Photomicrograph of a urine filtration membrane, 4× objective. The field of view is about 1.5 mm × 1.1 mm.
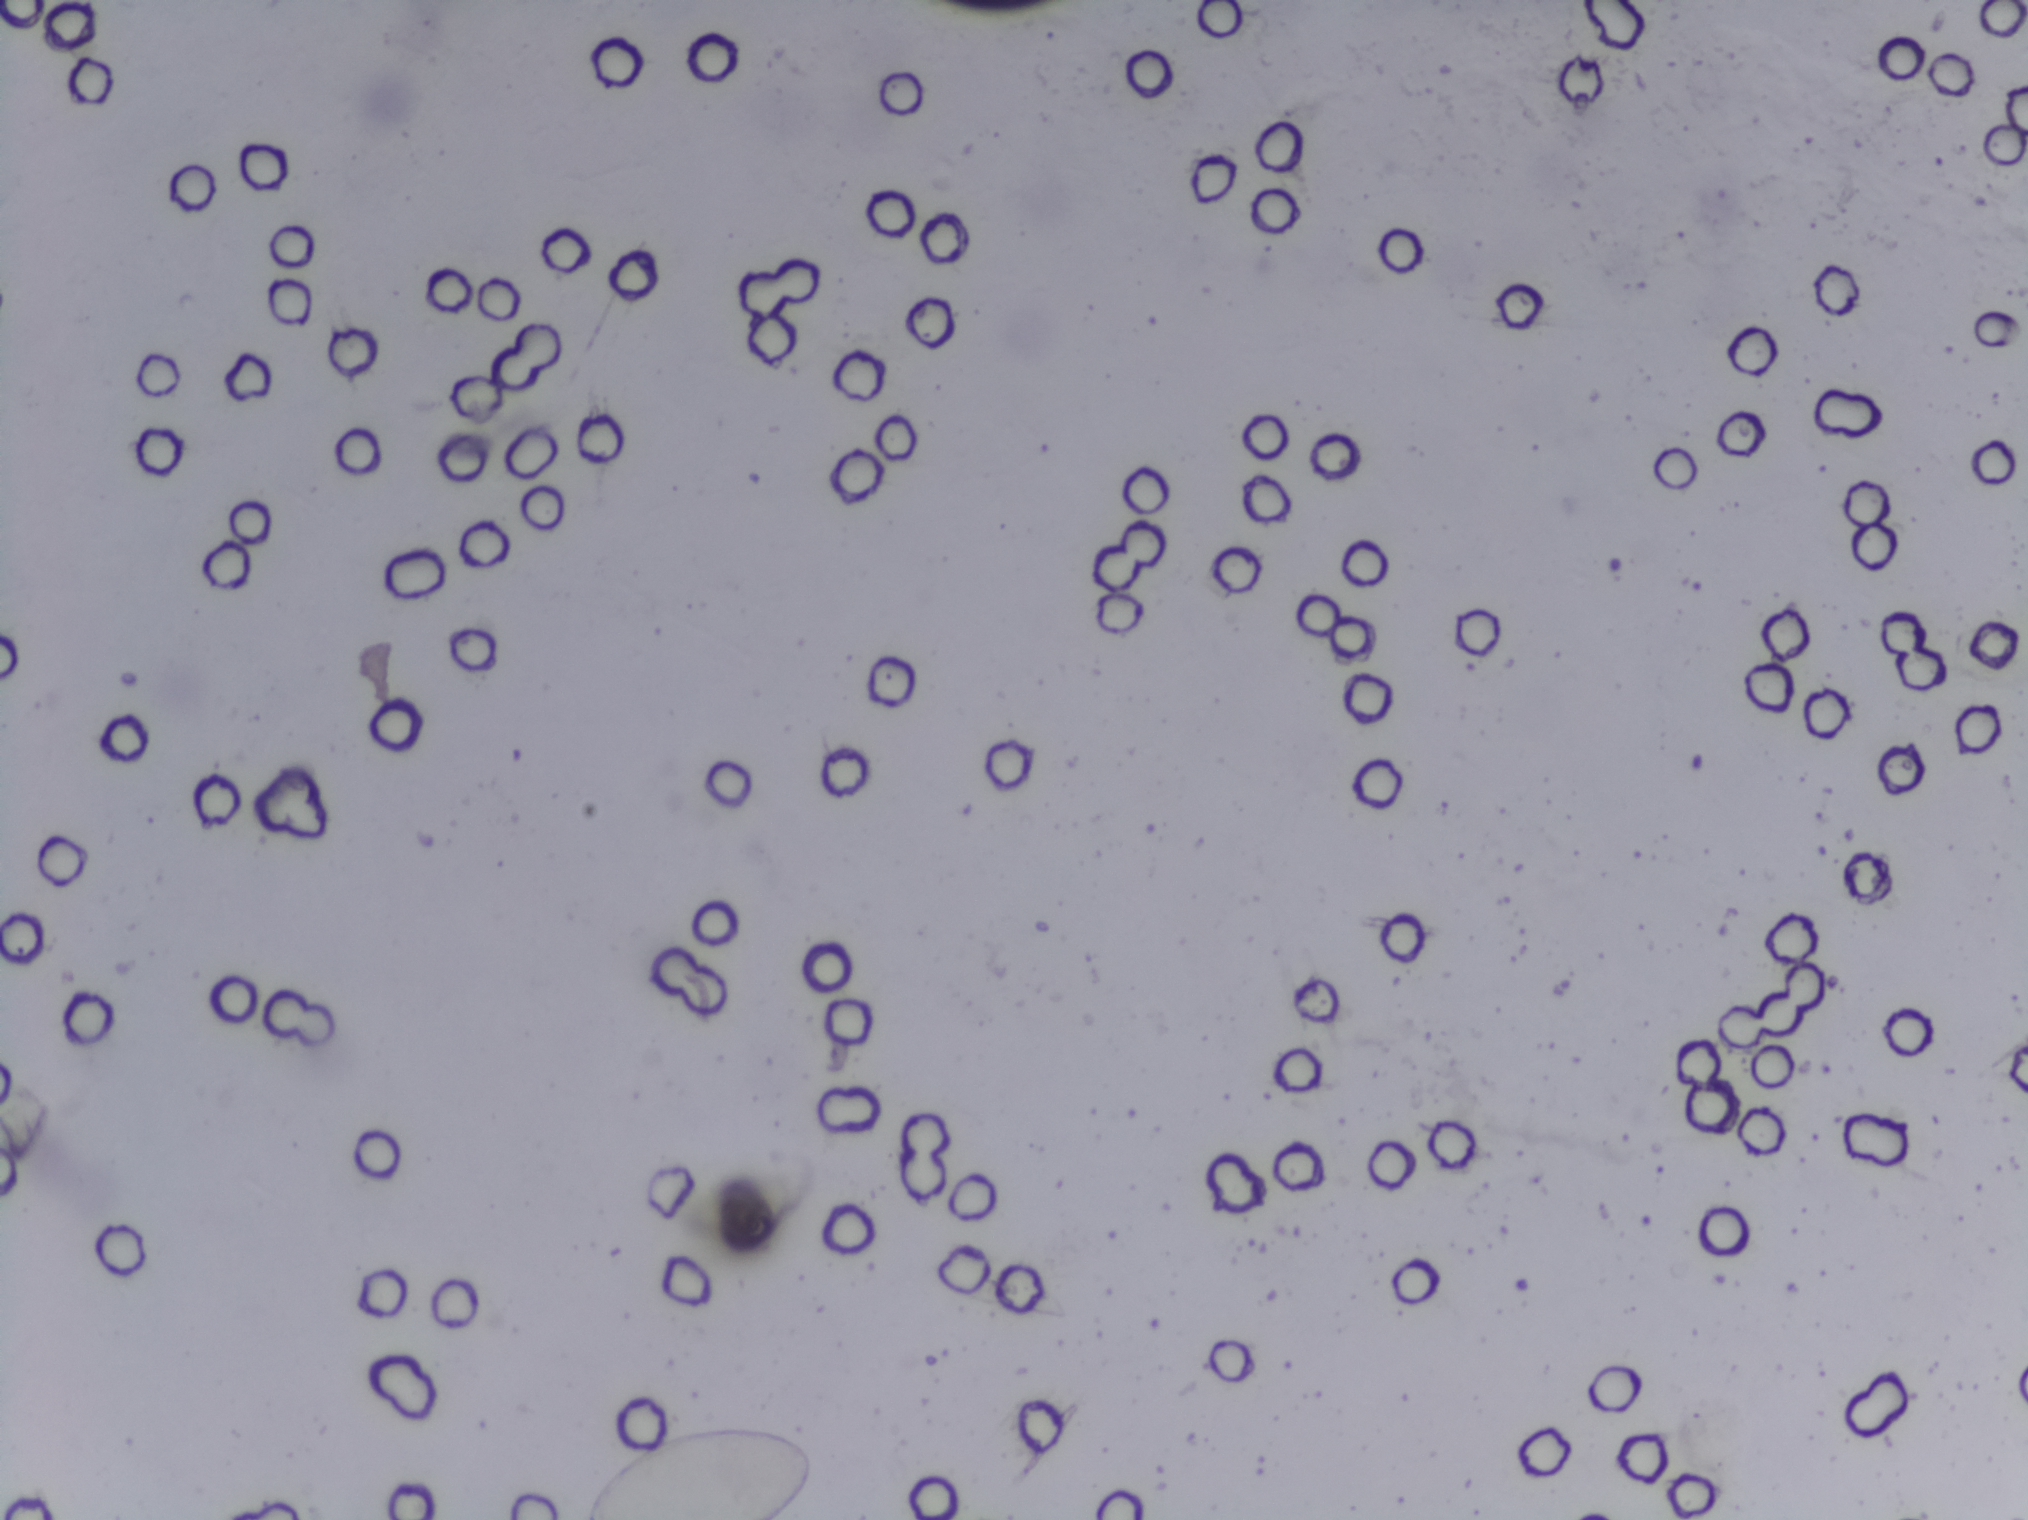
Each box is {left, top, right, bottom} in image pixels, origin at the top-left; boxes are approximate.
One area of this image is outlined as Schistosoma eggs: {582, 1423, 817, 1519} (reaching the bottom edge of the frame). Eggs that touch can end up inside the same outlined area.